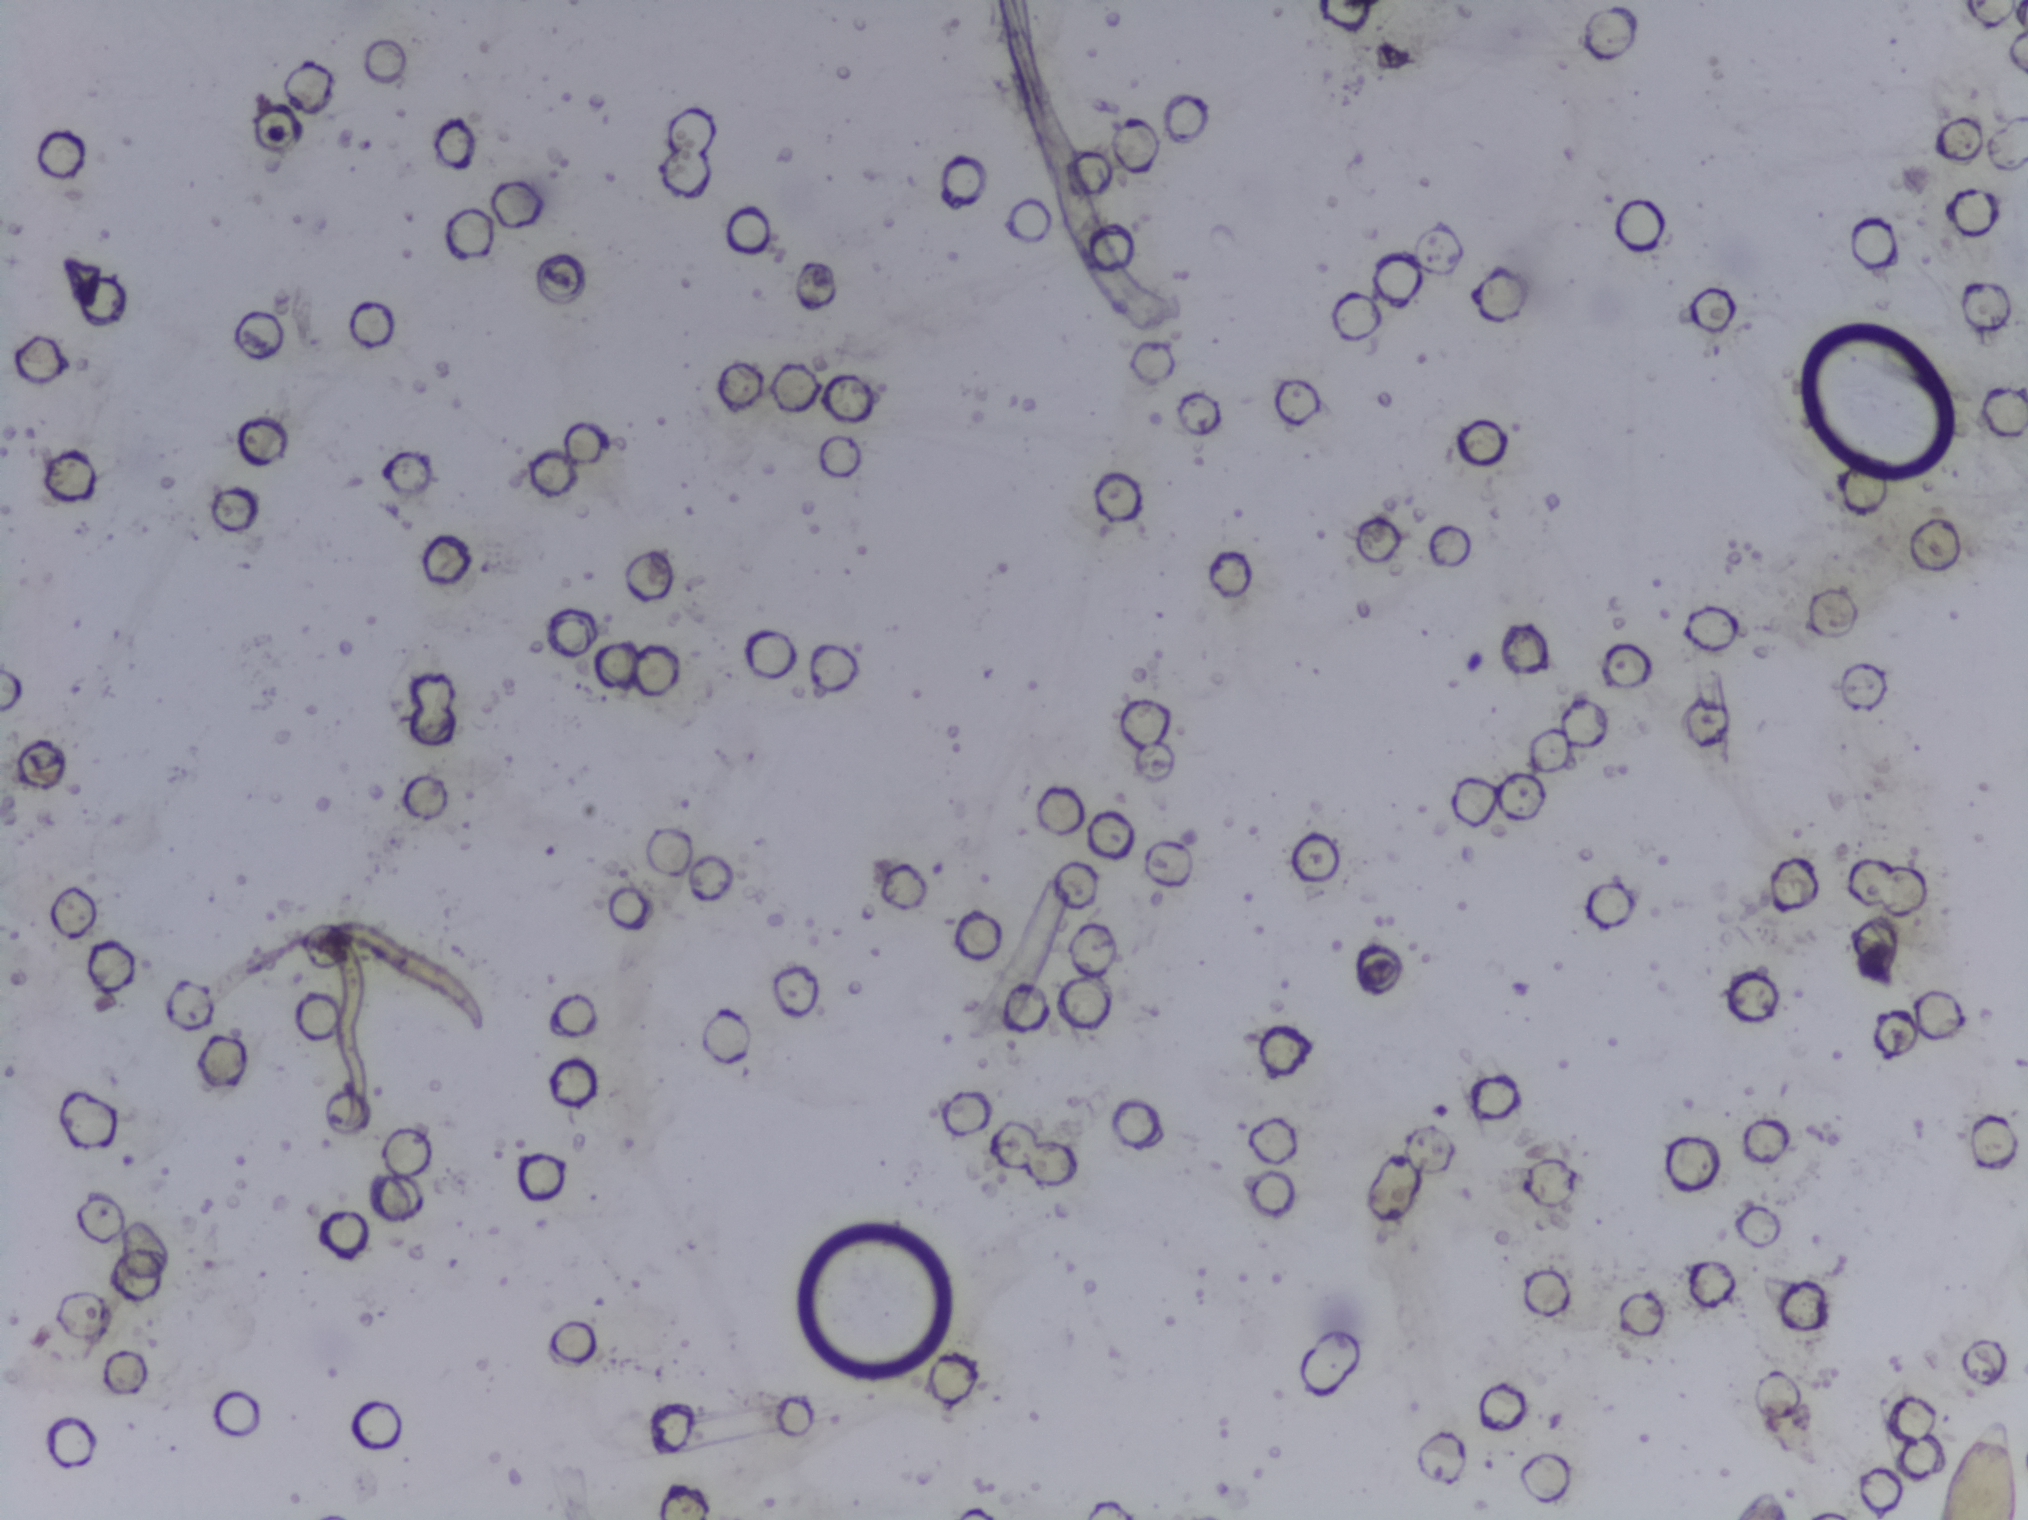
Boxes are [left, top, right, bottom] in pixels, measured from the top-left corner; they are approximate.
Findings: one area outlined as Schistosoma eggs. Location: [1933, 1409, 2021, 1519] (reaching the bottom edge of the frame). A single outlined area may contain several eggs. A marked egg may occasionally be S. mansoni rather than S. haematobium.
Urine filtration membrane under a 4× objective, photographed by an automated digital microscope.